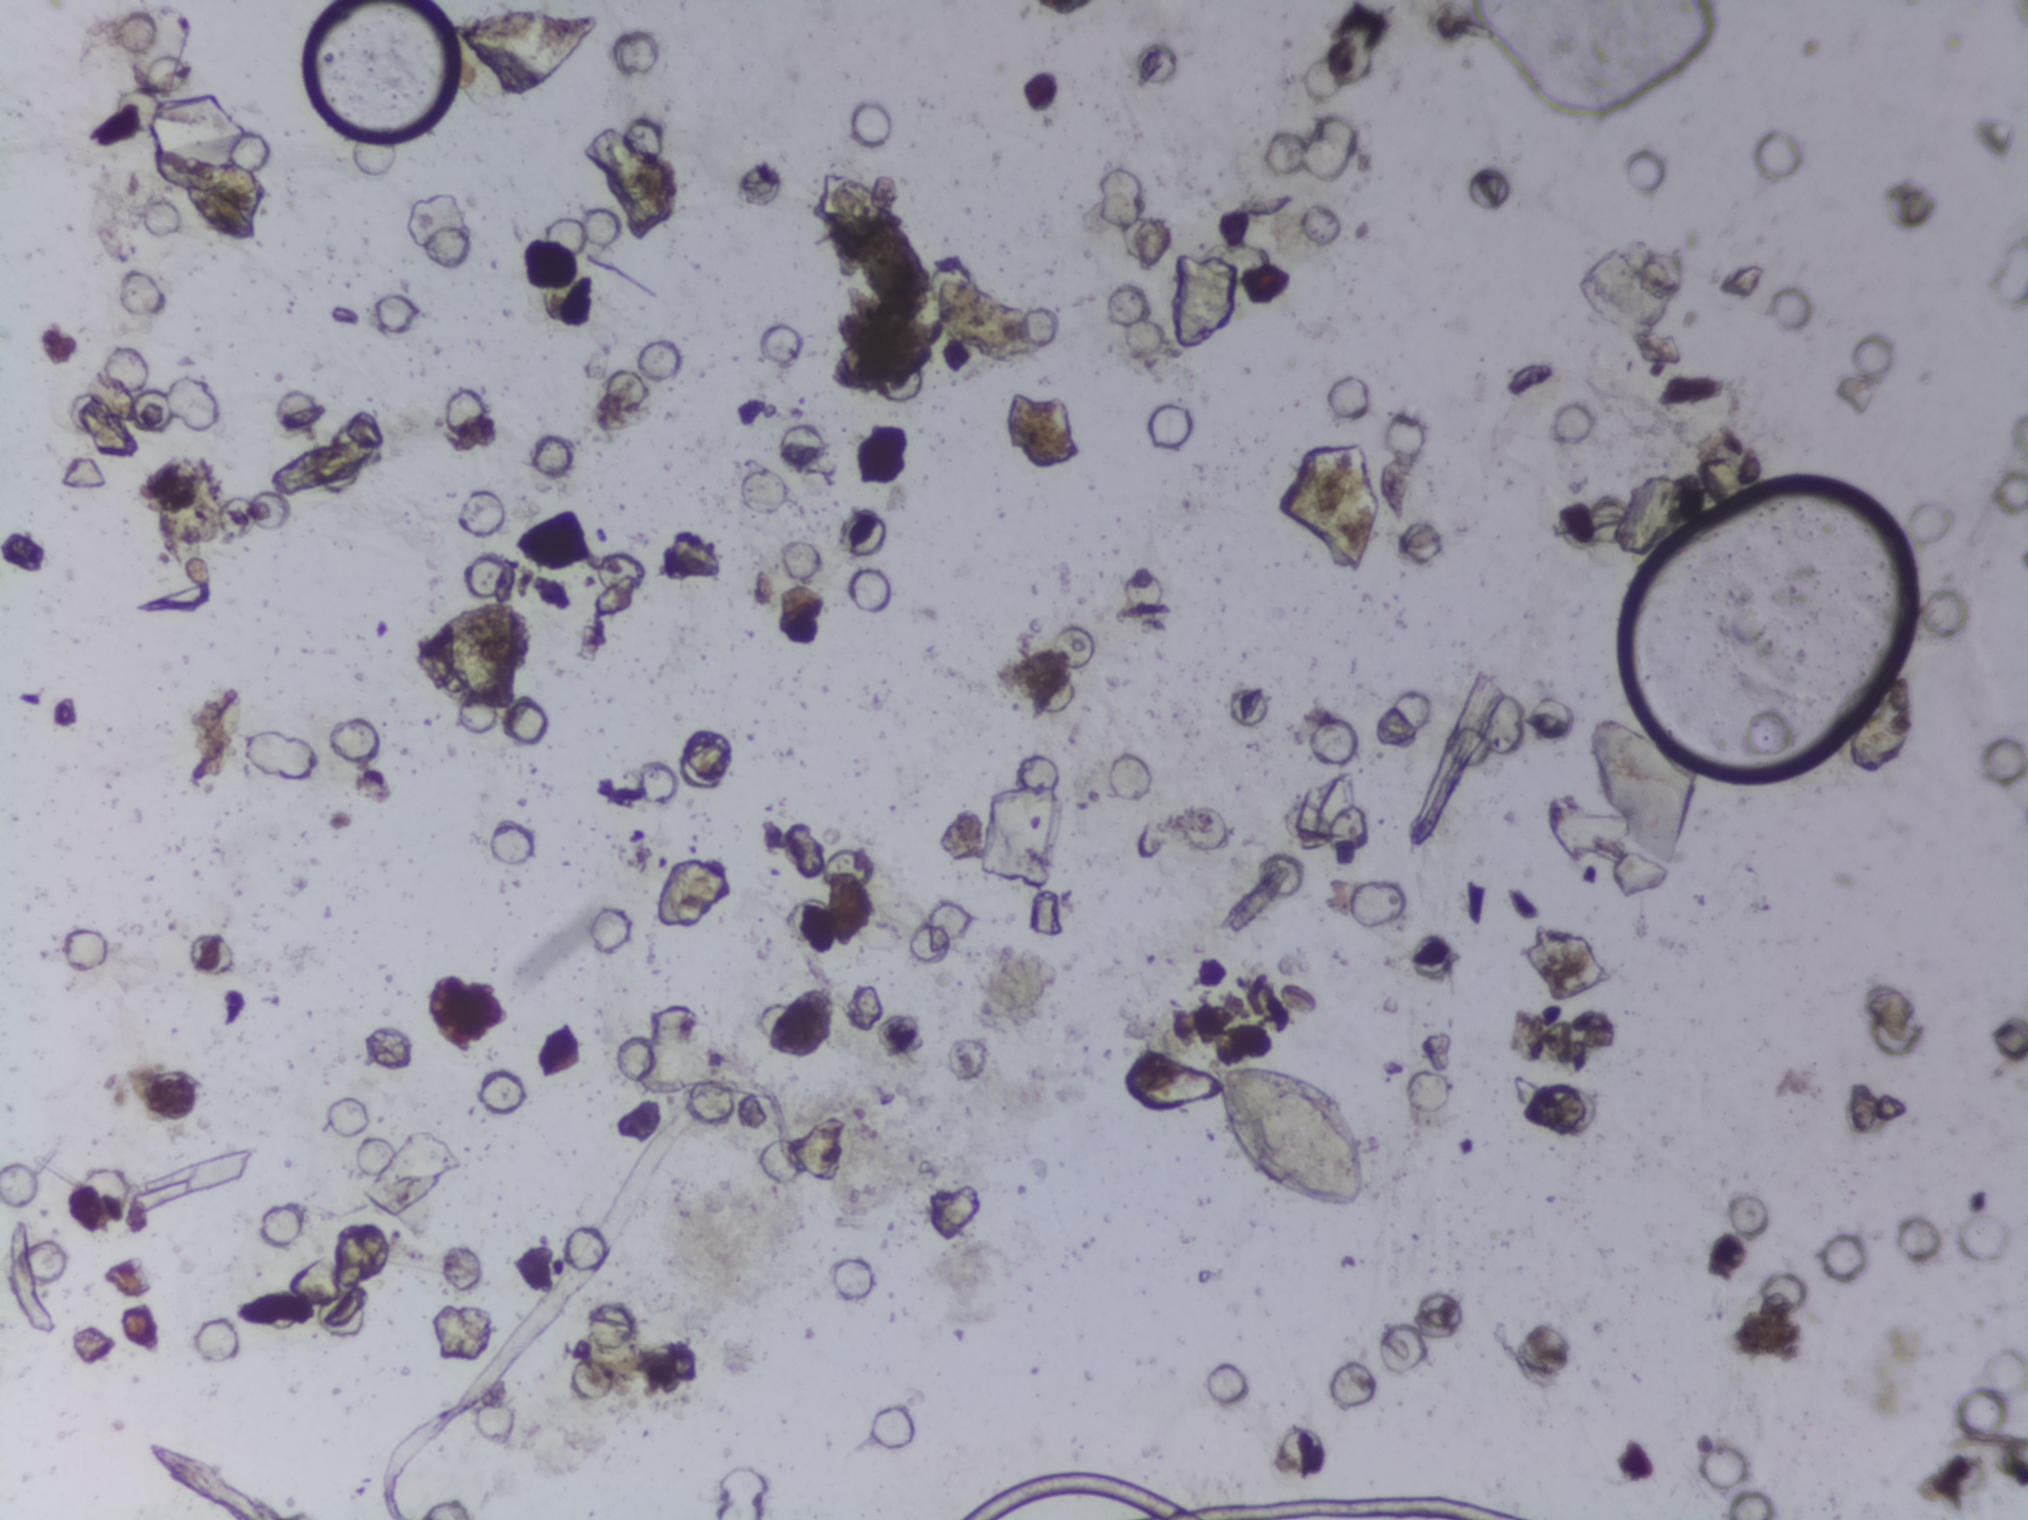
One field of view of a urine filter membrane, 4× objective, 2028 × 1520 pixels.
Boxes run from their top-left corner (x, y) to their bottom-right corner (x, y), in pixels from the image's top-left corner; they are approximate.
Areas outlined as Schistosoma eggs:
1. (1205, 1062) to (1368, 1212)
An outlined area can hold more than one egg.